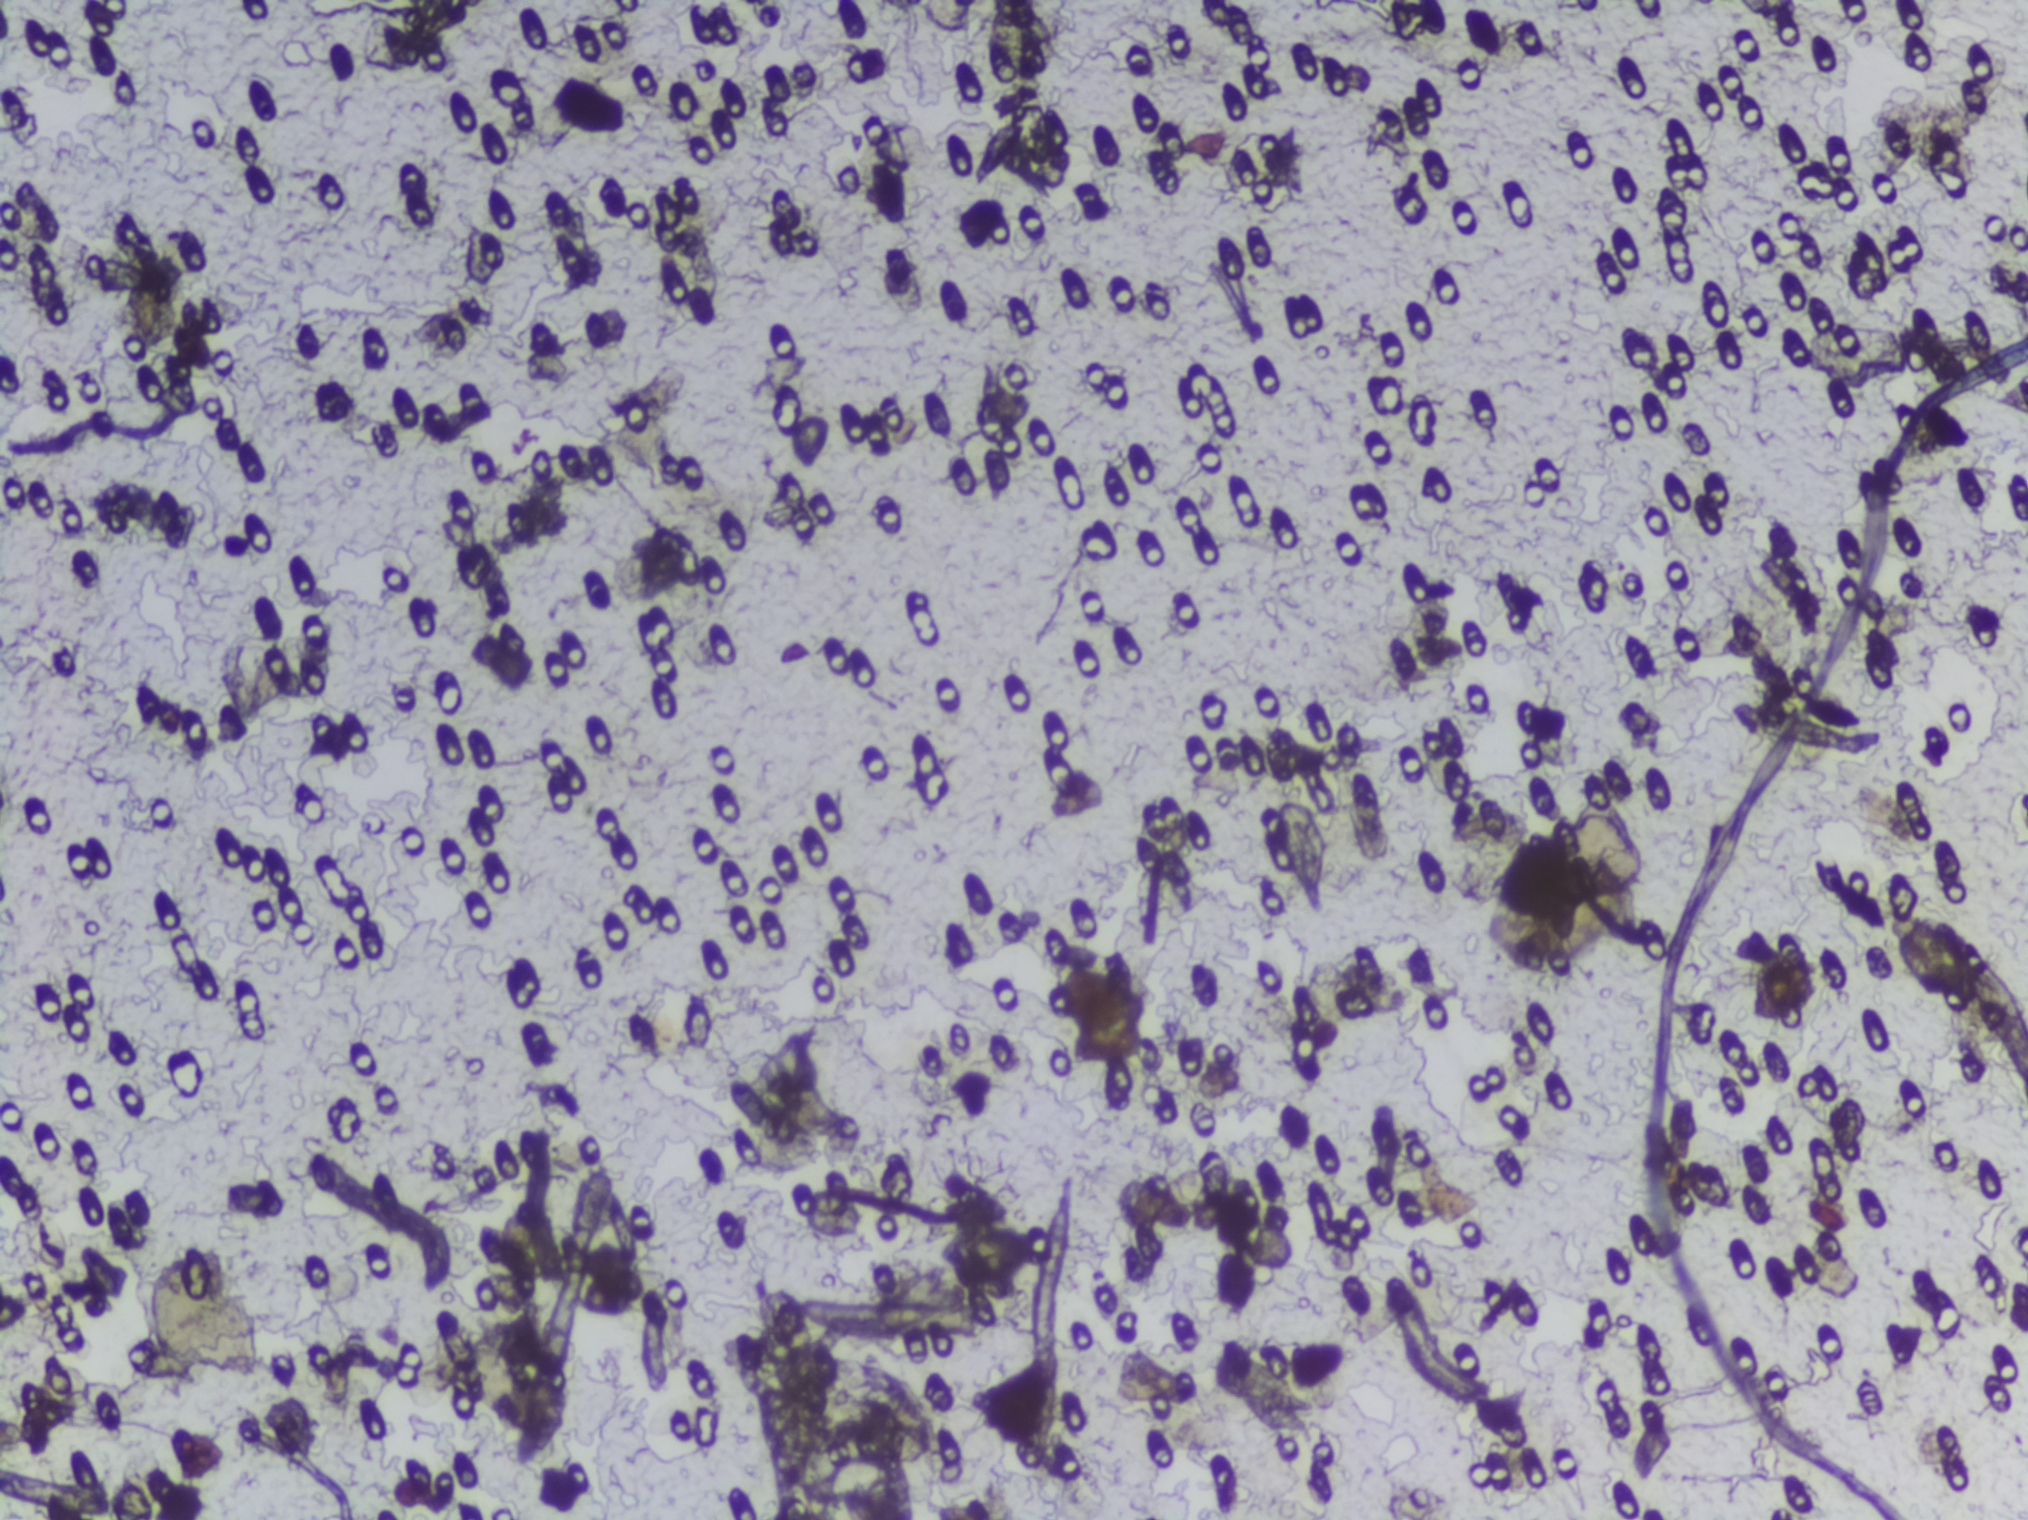
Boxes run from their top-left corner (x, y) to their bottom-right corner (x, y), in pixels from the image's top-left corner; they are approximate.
The expert annotation outlines Schistosoma eggs at (1540, 781) to (1647, 966). Marked pixels, not the box around them: about 0.4% of the image. A single outlined area may contain several eggs.
Urine filtration membrane under a 4× objective, photographed by an automated digital microscope.